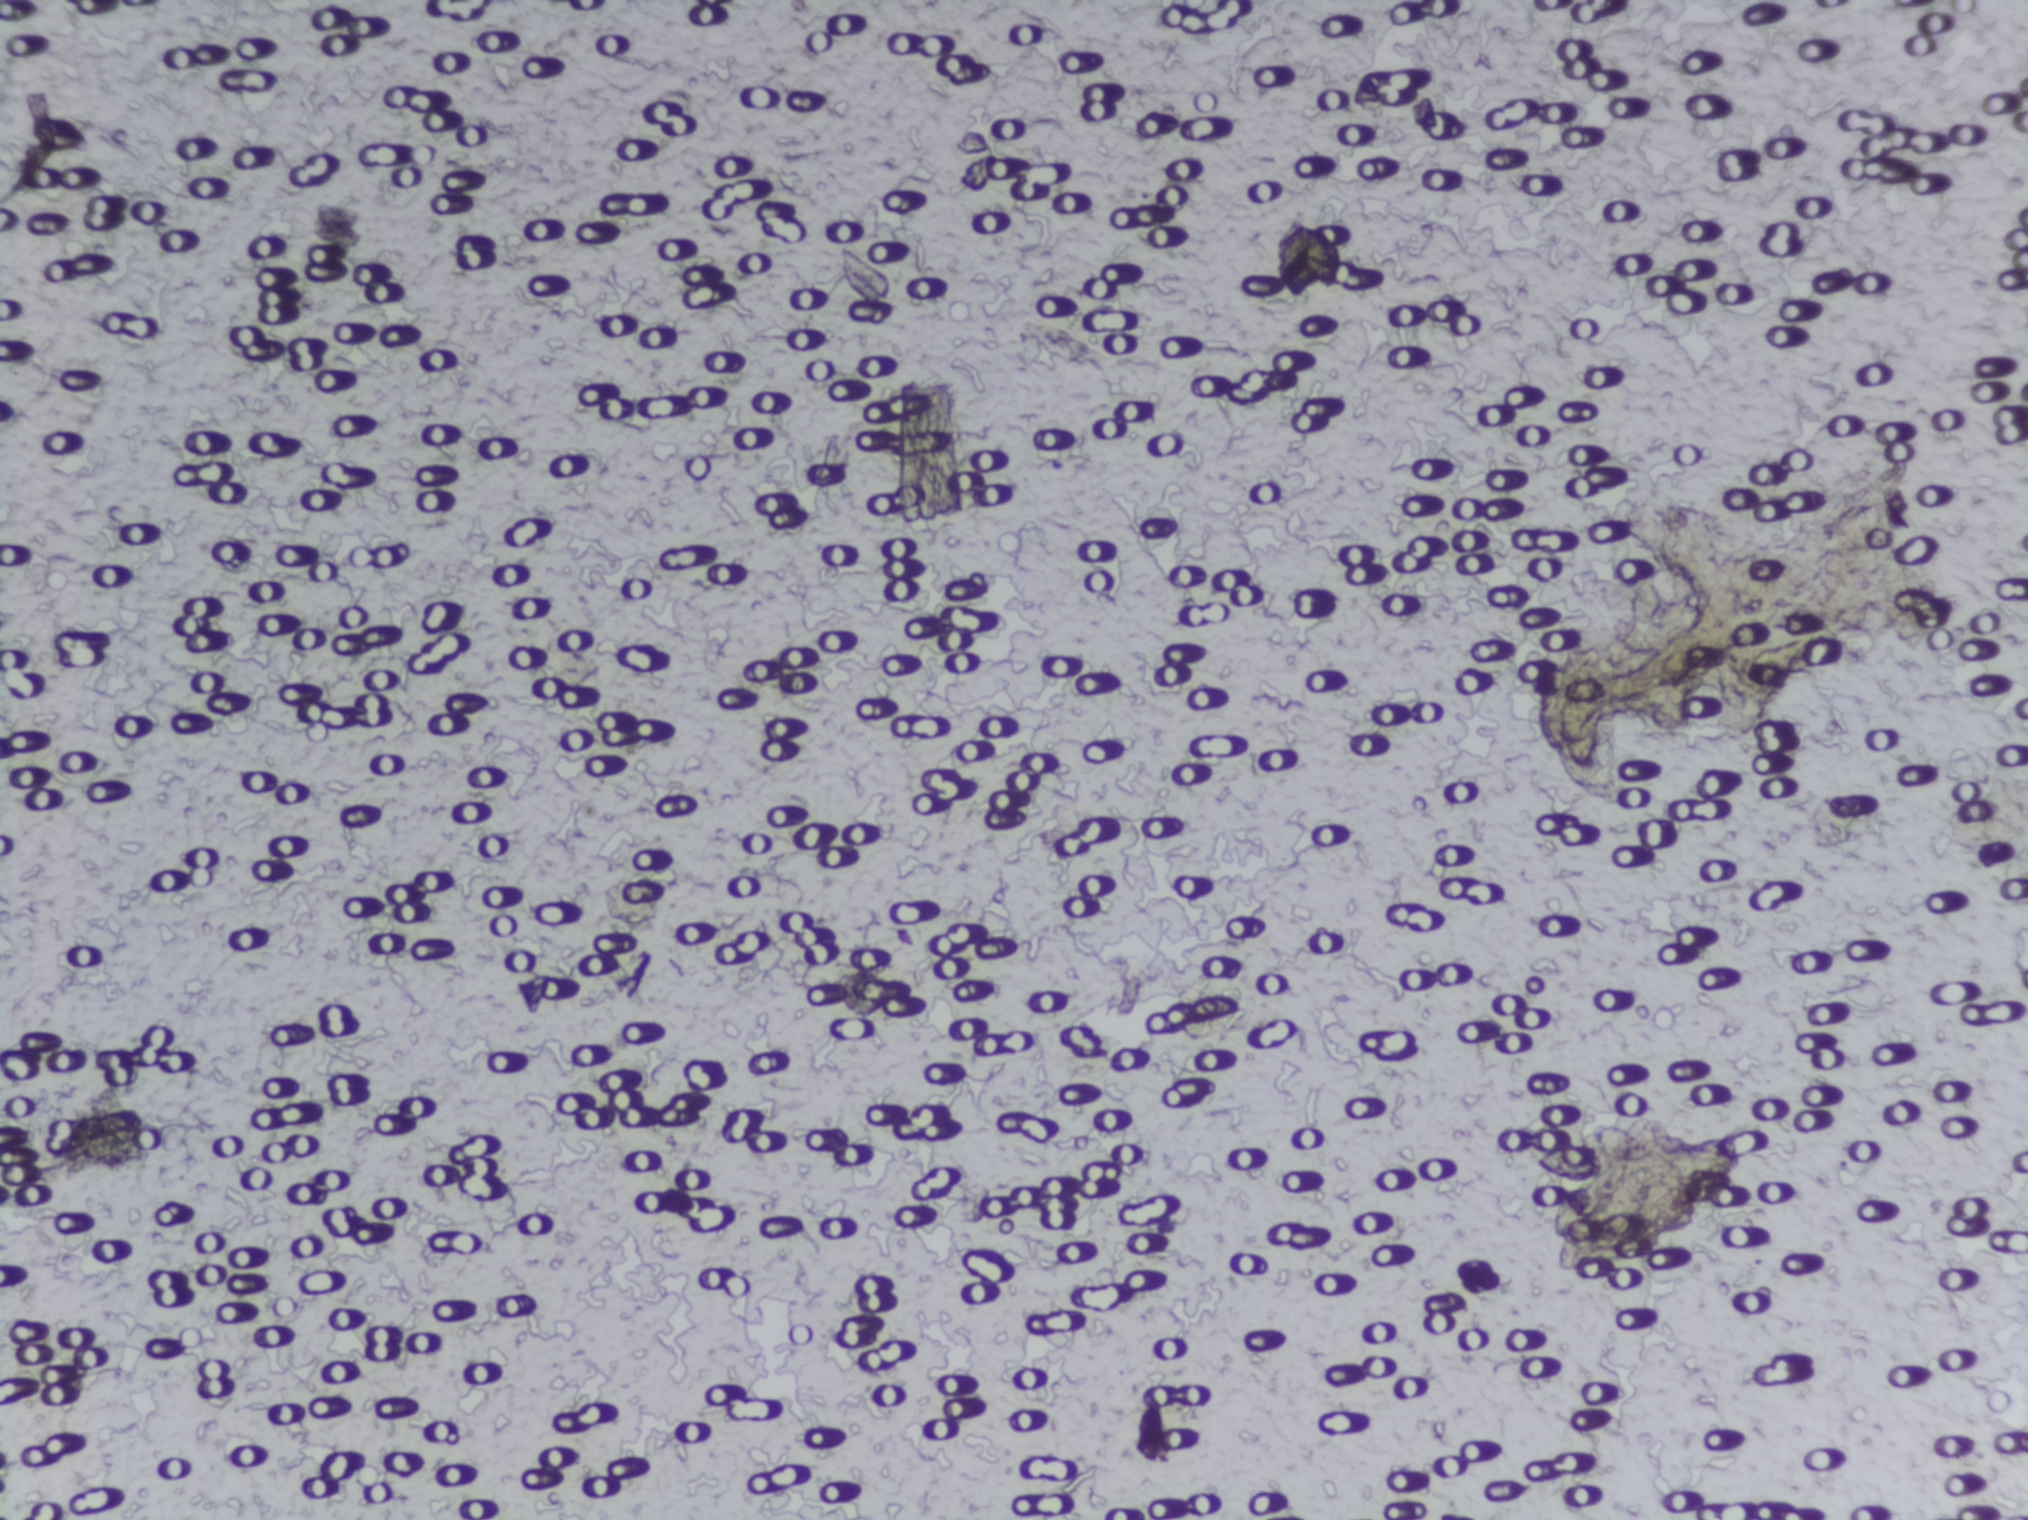
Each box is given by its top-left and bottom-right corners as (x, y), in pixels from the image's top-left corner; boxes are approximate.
Areas outlined as Schistosoma eggs: top-left (1543, 1124), bottom-right (1761, 1257). A single outlined area may contain several eggs.
Microscope photograph (4× objective) of a membrane that a urine sample was filtered through. The image covers about 1.5 × 1.1 mm of the membrane.